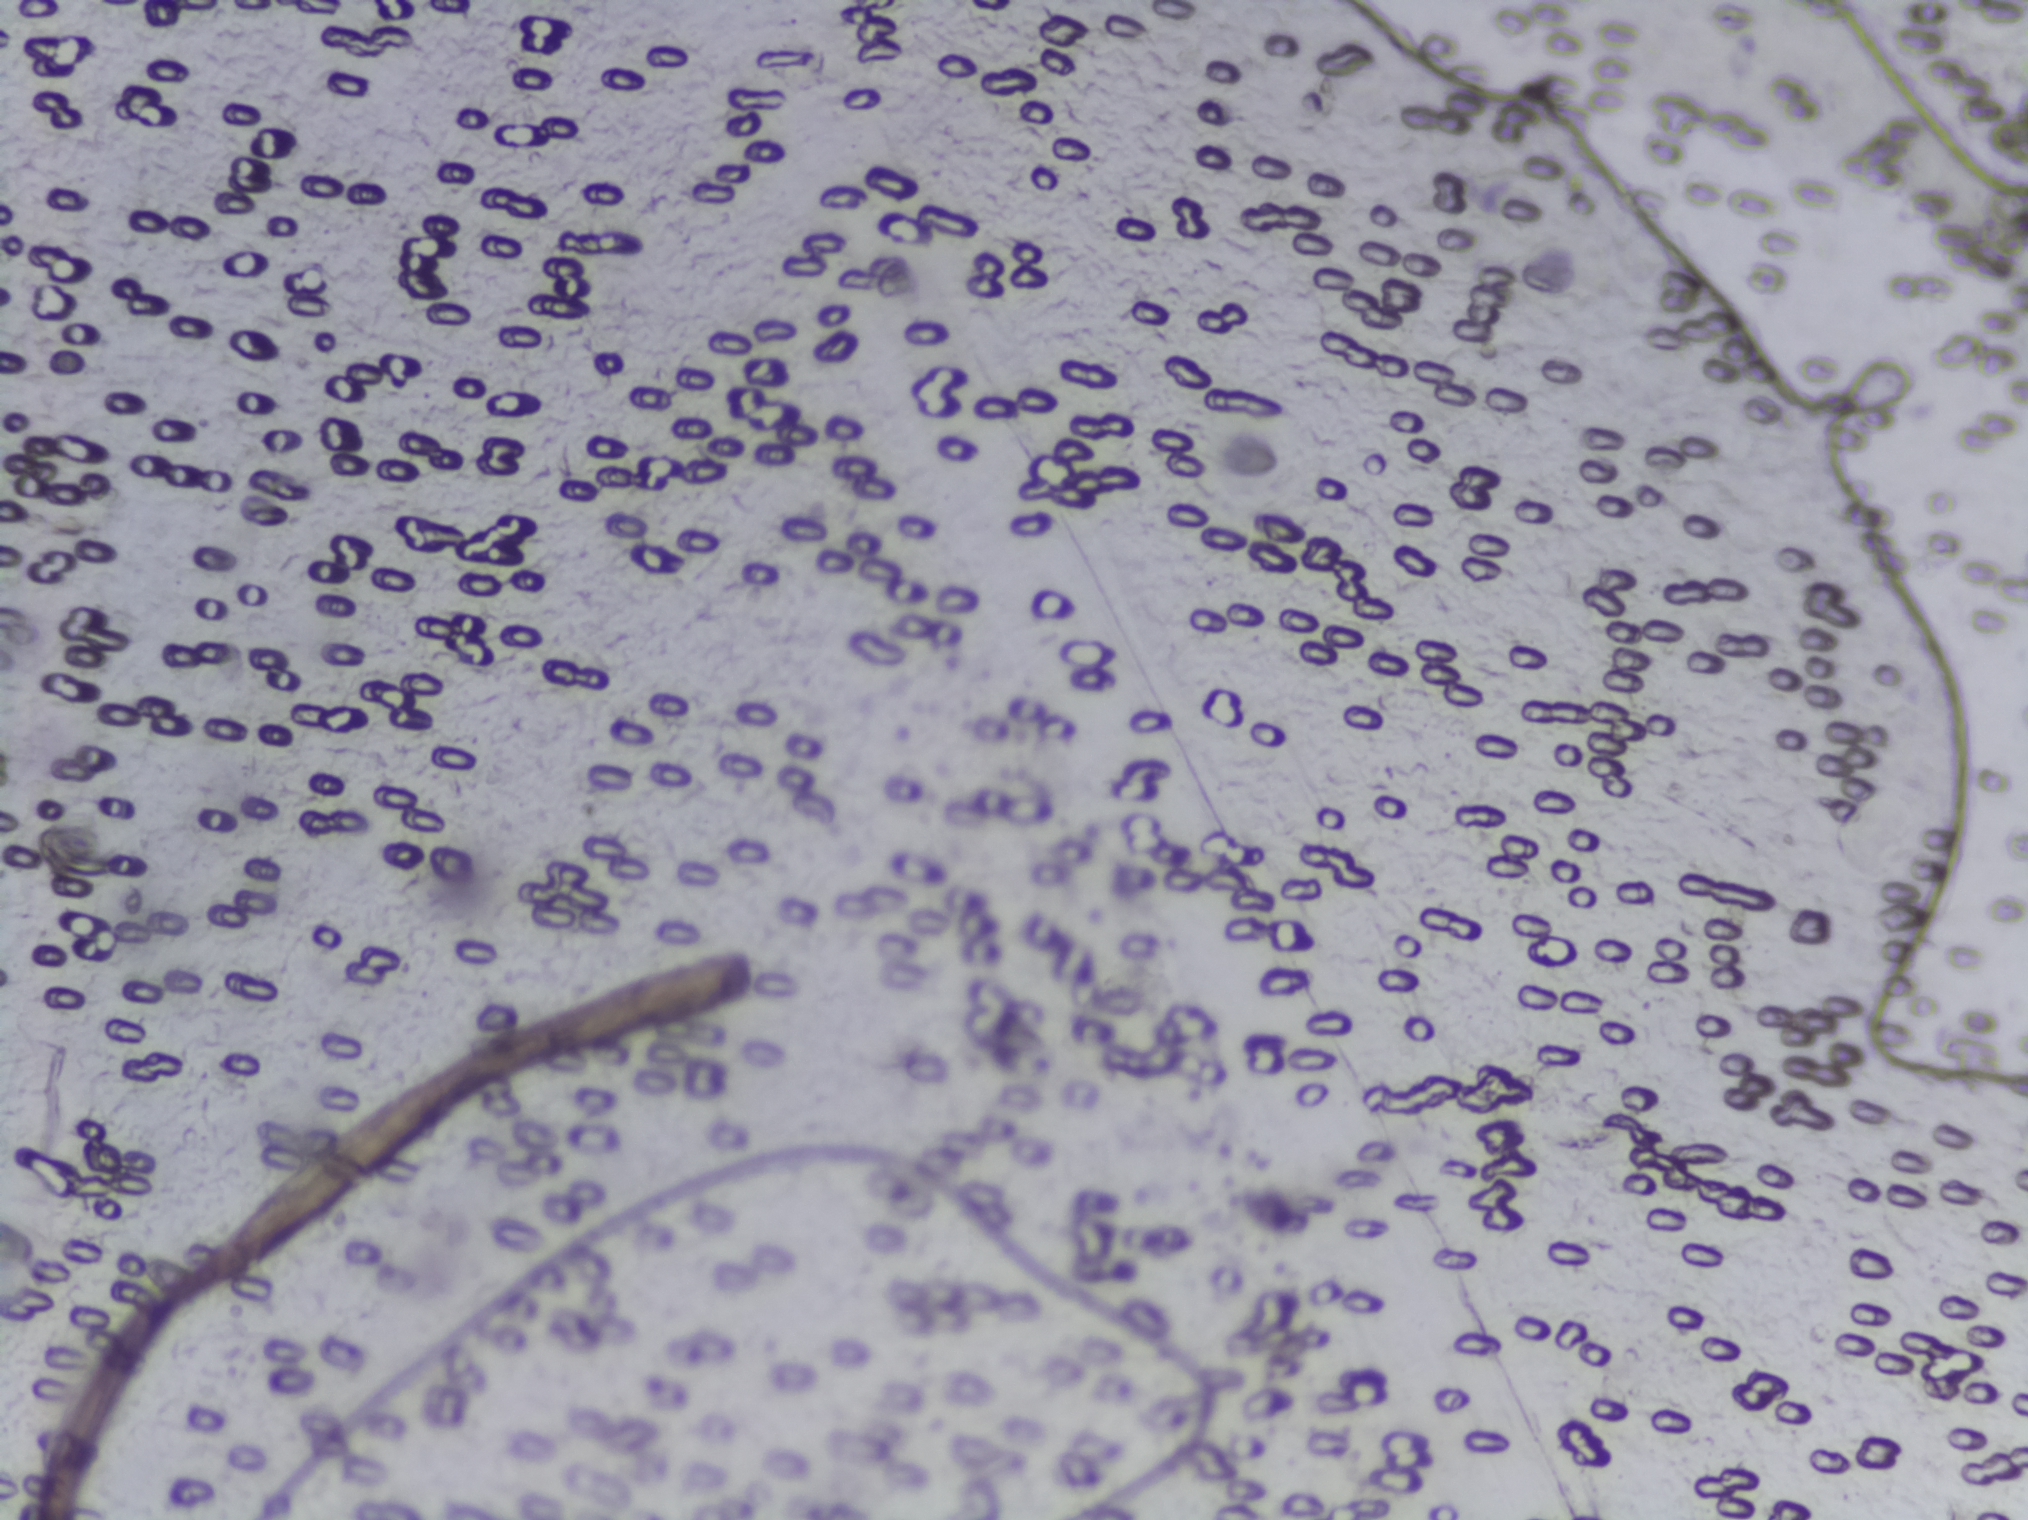
Urine filtration membrane under a 4× objective, photographed by an automated digital microscope. The field of view is about 1.5 mm × 1.1 mm.
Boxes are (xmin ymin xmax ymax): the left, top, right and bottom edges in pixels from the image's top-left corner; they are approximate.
The expert annotation marks no Schistosoma egg in this field of view.